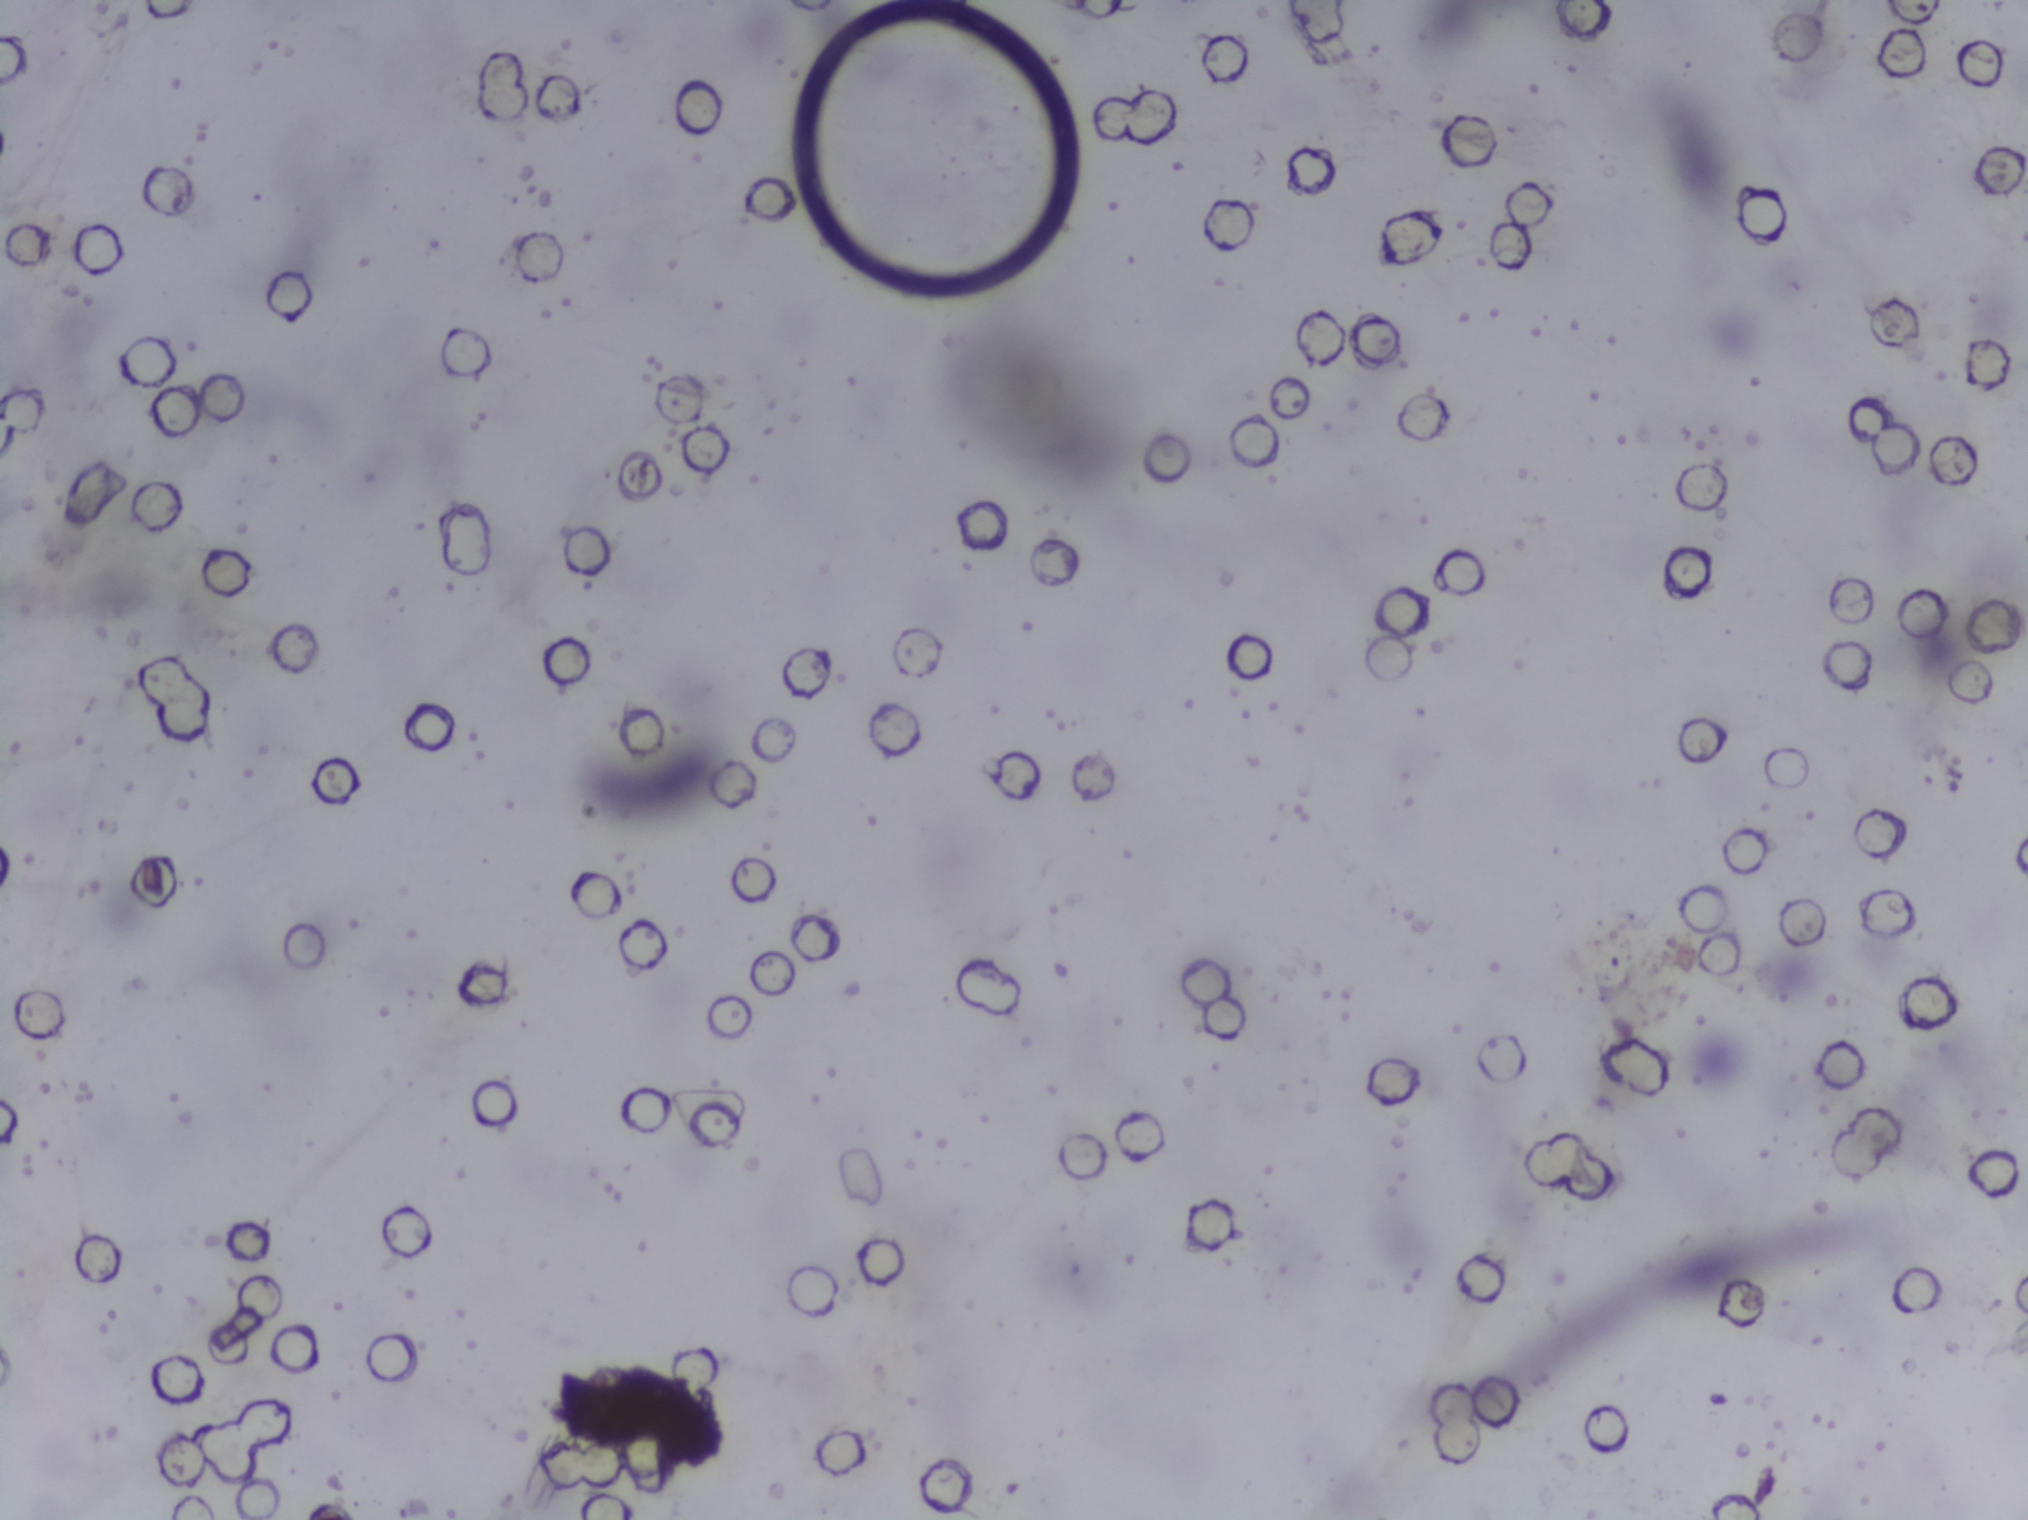
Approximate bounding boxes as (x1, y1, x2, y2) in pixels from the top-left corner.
No area of this image was outlined as a Schistosoma egg.
Photograph from an automated digital microscope: urine filter membrane, 4× objective. The field of view is about 1.5 mm × 1.1 mm.